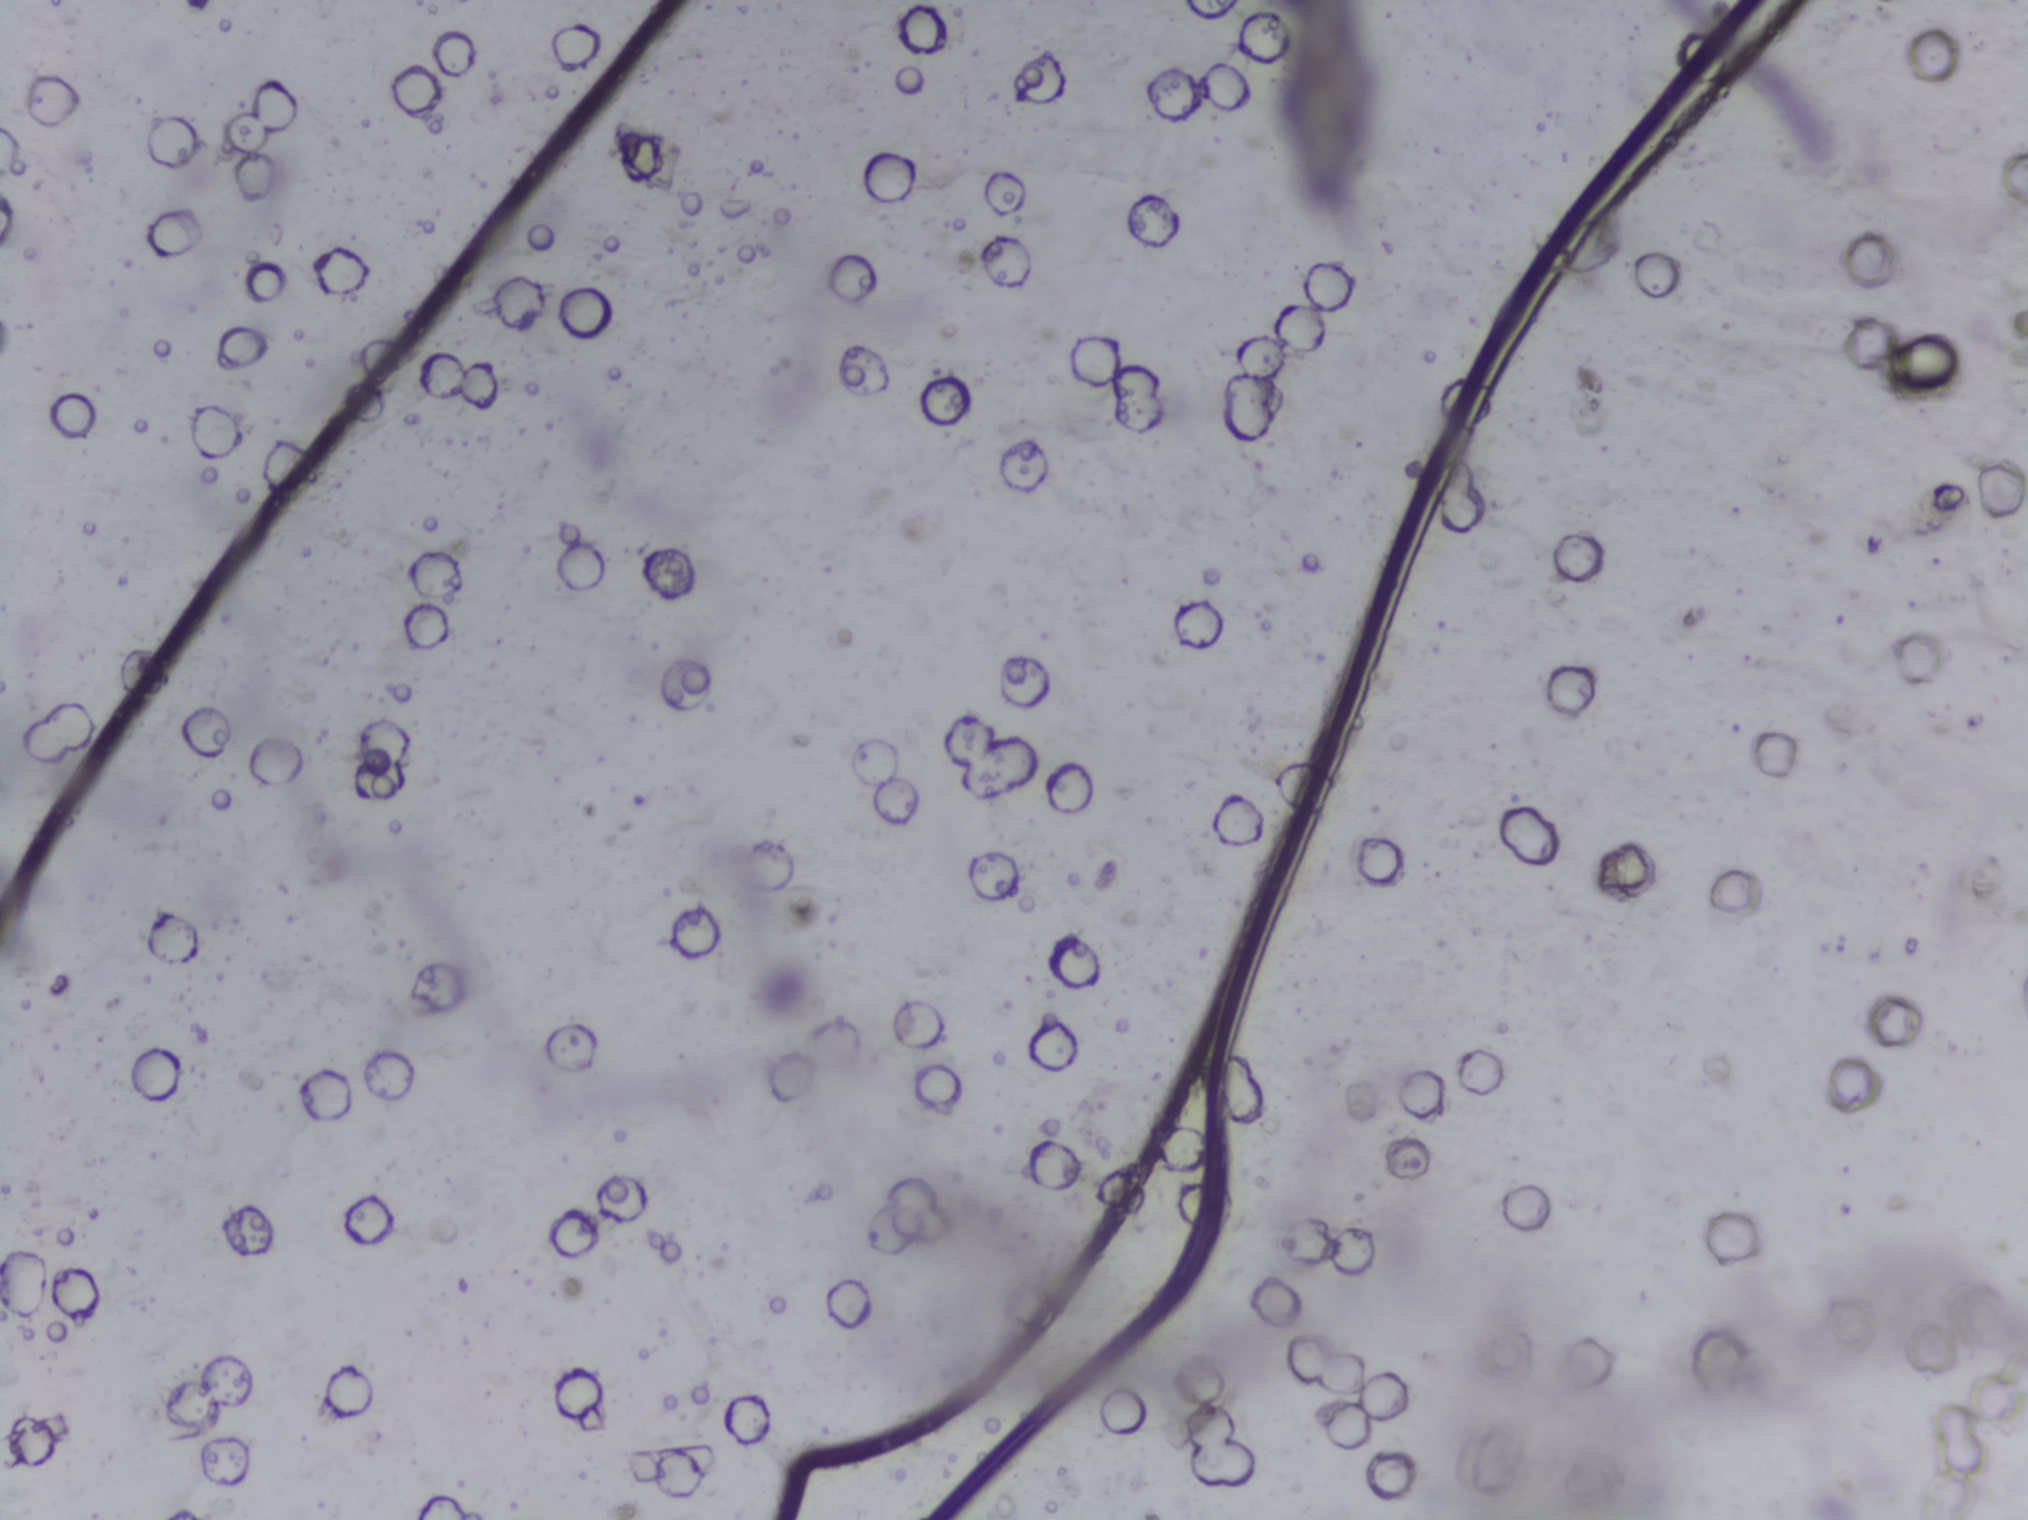
Microscope photograph (4× objective) of a membrane that a urine sample was filtered through.
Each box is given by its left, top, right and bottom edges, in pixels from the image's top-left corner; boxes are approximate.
No Schistosoma egg is outlined in this image's expert annotation.